Urine filter membrane photographed through a 4× microscope objective.
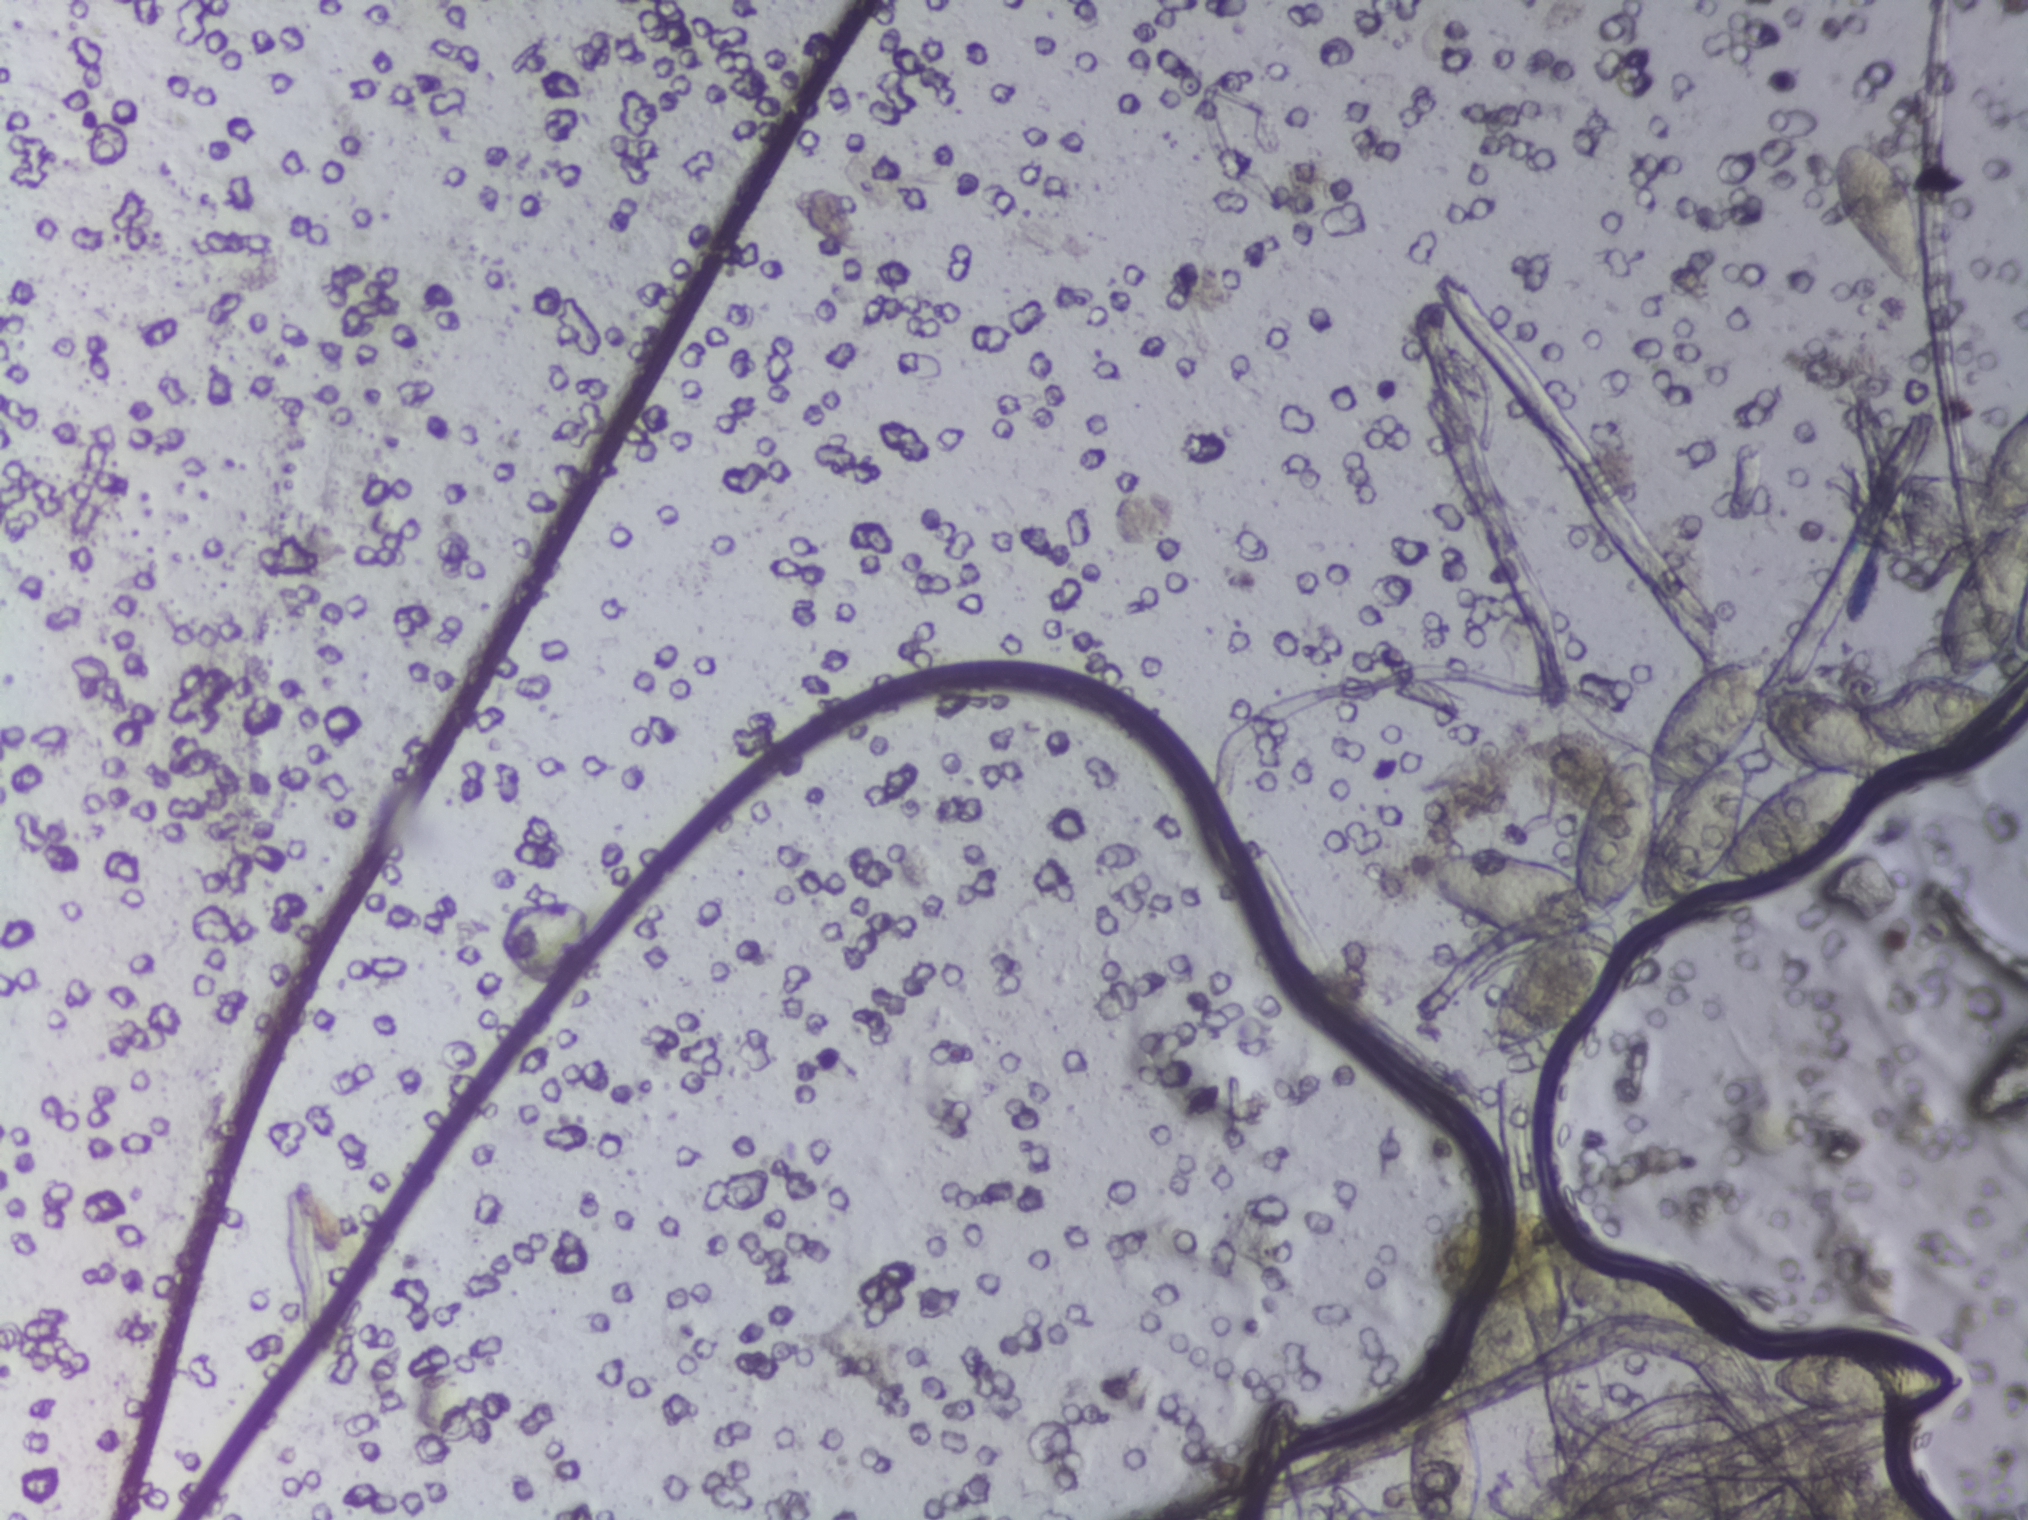
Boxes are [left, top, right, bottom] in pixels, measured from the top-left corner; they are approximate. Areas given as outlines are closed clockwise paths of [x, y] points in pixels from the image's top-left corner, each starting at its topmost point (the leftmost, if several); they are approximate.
Schistosoma eggs are outlined in four areas of this image, listed from left to right: outline [1579, 1214], [1592, 1228], [1593, 1258], [1648, 1260], [1644, 1252], [1695, 1268], [1748, 1321], [1712, 1335], [1628, 1332], [1577, 1309], [1550, 1360], [1492, 1402], [1465, 1411], [1475, 1418], [1486, 1451], [1476, 1519], [1415, 1519], [1402, 1475], [1411, 1414], [1438, 1378], [1456, 1391], [1481, 1302], [1504, 1270], [1551, 1228] (reaching the bottom edge of the frame); outline [2026, 407], [2027, 605], [2006, 648], [1975, 679], [2000, 691], [2013, 710], [2012, 727], [1940, 752], [1899, 749], [1913, 777], [1866, 779], [1853, 829], [1804, 866], [1739, 887], [1711, 880], [1641, 909], [1644, 874], [1610, 906], [1621, 930], [1609, 984], [1536, 1042], [1476, 1058], [1498, 974], [1525, 942], [1438, 908], [1411, 872], [1411, 861], [1450, 848], [1521, 851], [1572, 872], [1594, 776], [1613, 753], [1651, 737], [1669, 704], [1726, 657], [1769, 645], [1766, 691], [1823, 687], [1848, 694], [1852, 703], [1908, 678], [1939, 674], [1942, 609], [1961, 566], [1982, 543], [1902, 553], [1868, 542], [1847, 527], [1847, 518], [1865, 493], [1902, 473], [1982, 479], [1992, 443] (a cluster of eggs; reaching the right edge of the frame); box [1765, 1330, 1972, 1417]; box [1829, 141, 1925, 294]. A single outlined area may contain several eggs.